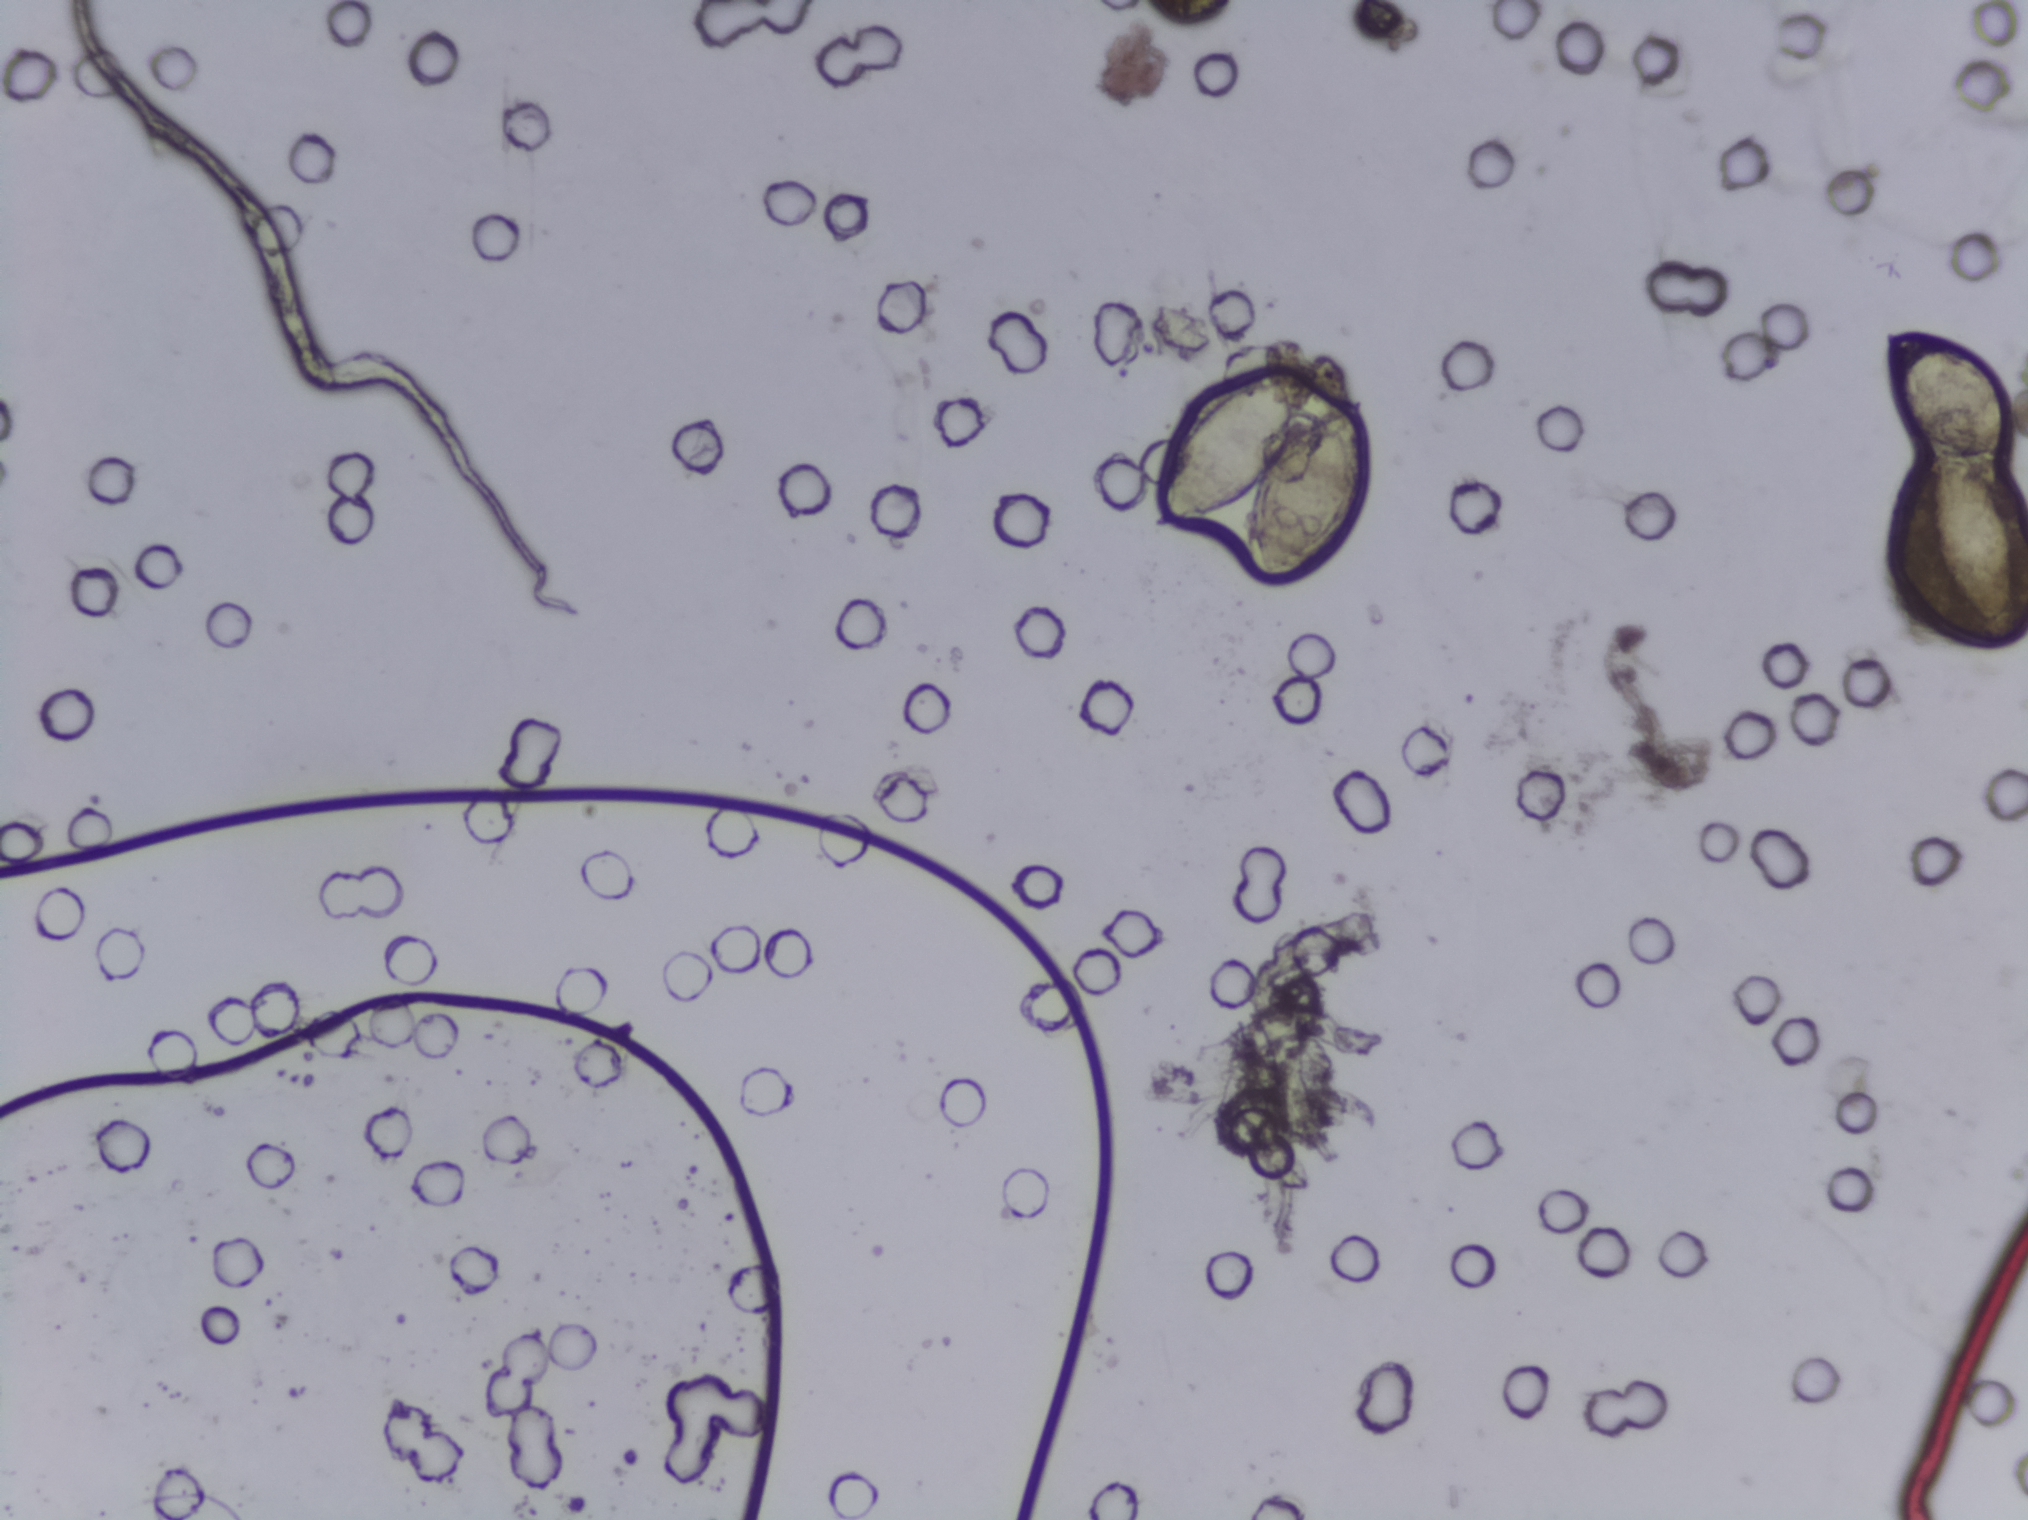
Microscope photograph (4× objective) of a membrane that a urine sample was filtered through.
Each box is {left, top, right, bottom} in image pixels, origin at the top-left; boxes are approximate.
Findings: two areas outlined as Schistosoma eggs. Locations: {1148, 376, 1371, 589}; {1884, 330, 2015, 628}. An outlined area can hold more than one egg.